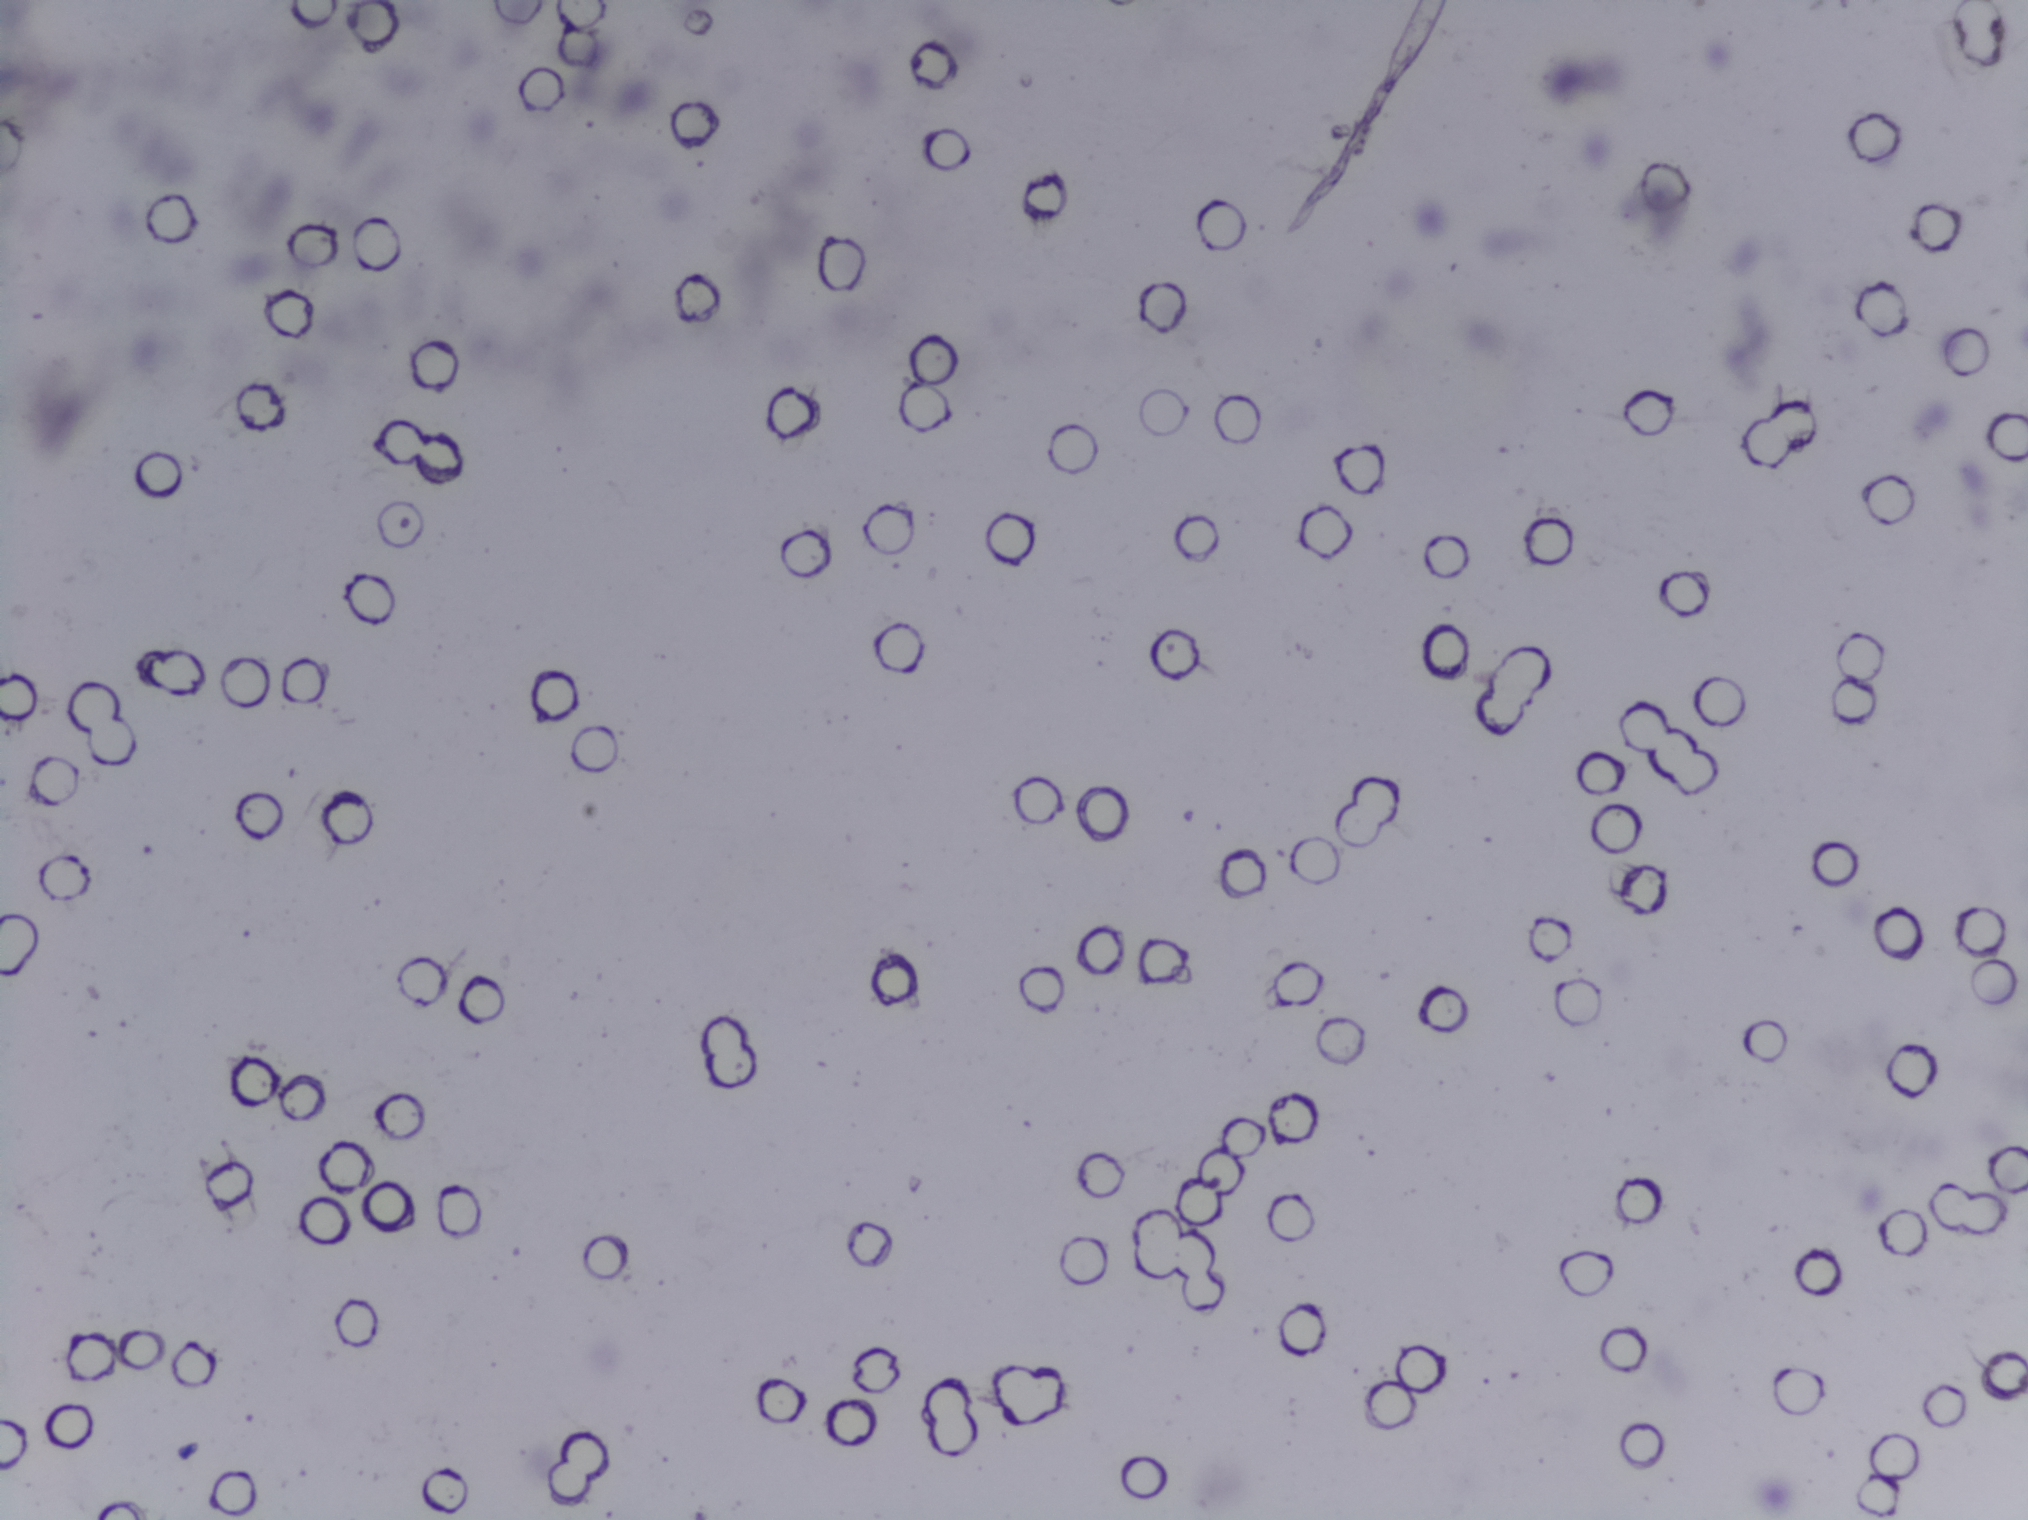
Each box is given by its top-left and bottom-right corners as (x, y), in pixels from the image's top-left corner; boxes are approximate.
No Schistosoma egg is outlined in this image's expert annotation.
One field of view of a urine filter membrane, 4× objective, 2028 × 1520 pixels.